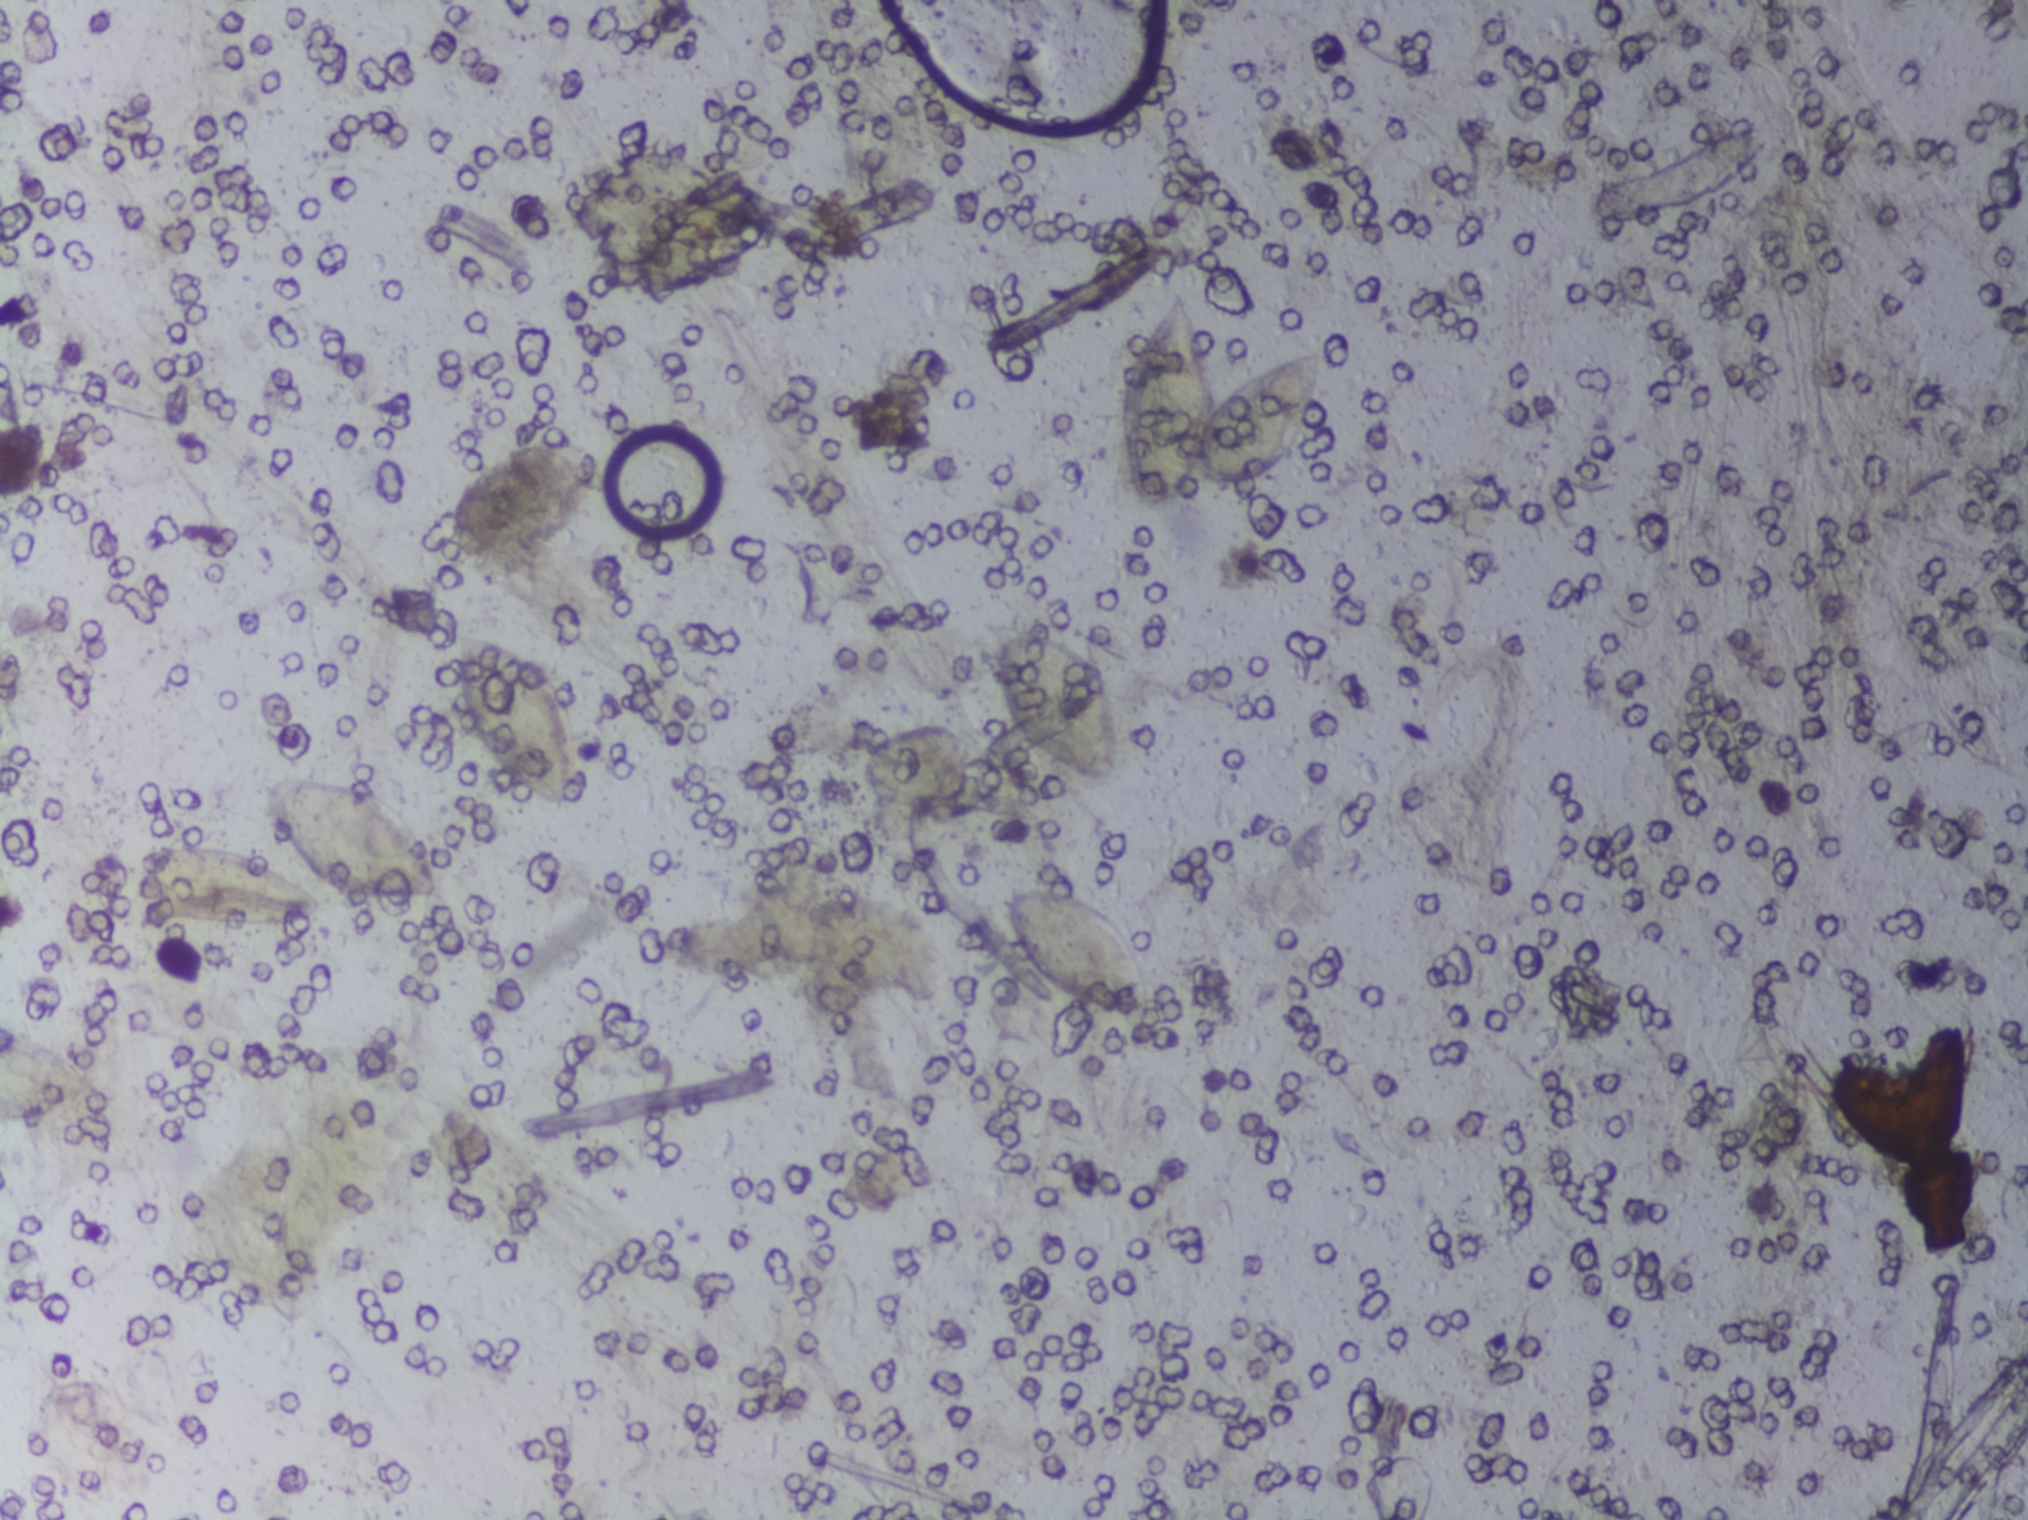
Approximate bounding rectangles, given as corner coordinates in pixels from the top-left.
Seven areas of this image are outlined as Schistosoma eggs, from left to right: (x1=0, y1=1024, x2=107, y2=1128) (reaching the left edge of the frame); (x1=139, y1=841, x2=326, y2=935); (x1=263, y1=772, x2=447, y2=906); (x1=452, y1=627, x2=580, y2=813); (x1=990, y1=621, x2=1125, y2=786); (x1=1000, y1=884, x2=1158, y2=1021); (x1=1109, y1=289, x2=1325, y2=515). A single outlined area may contain several eggs.
Urine filter membrane photographed through a 4× microscope objective. The field of view is about 1.5 mm × 1.1 mm.